Microscope photograph (4× objective) of a membrane that a urine sample was filtered through.
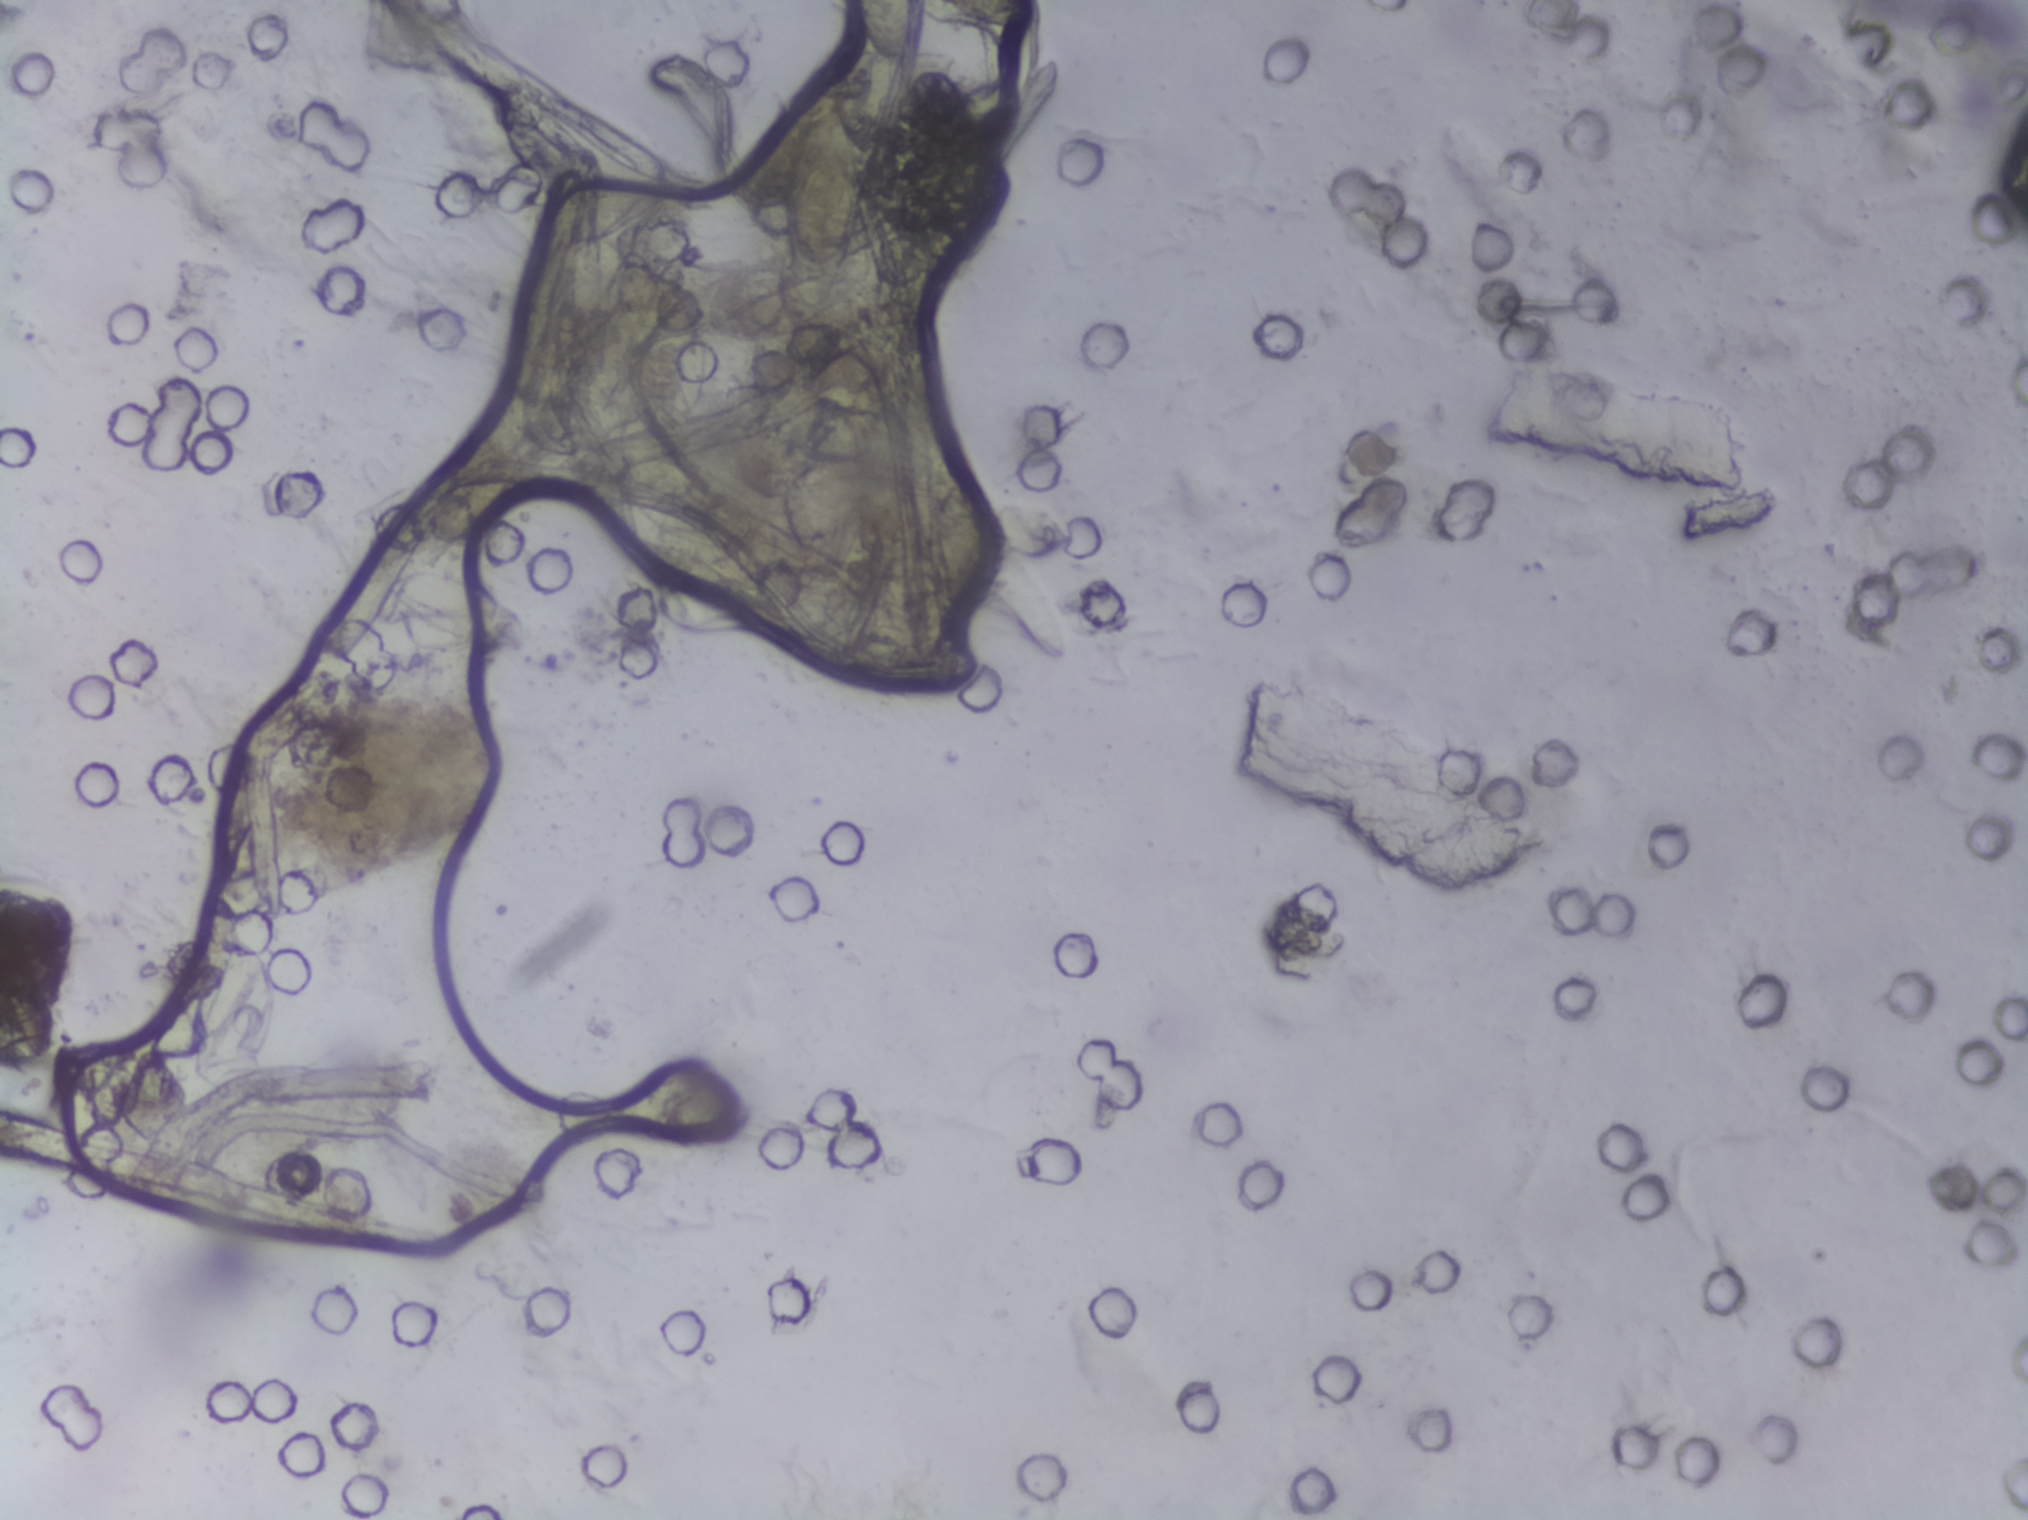
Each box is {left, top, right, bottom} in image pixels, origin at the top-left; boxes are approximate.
Schistosoma egg areas, outlined: {386, 570, 525, 649}; {784, 88, 864, 268}; {854, 0, 913, 66} (reaching the top edge of the frame); {981, 498, 1076, 558}. An outlined area can hold more than one egg. A marked egg may occasionally be S. mansoni rather than S. haematobium.